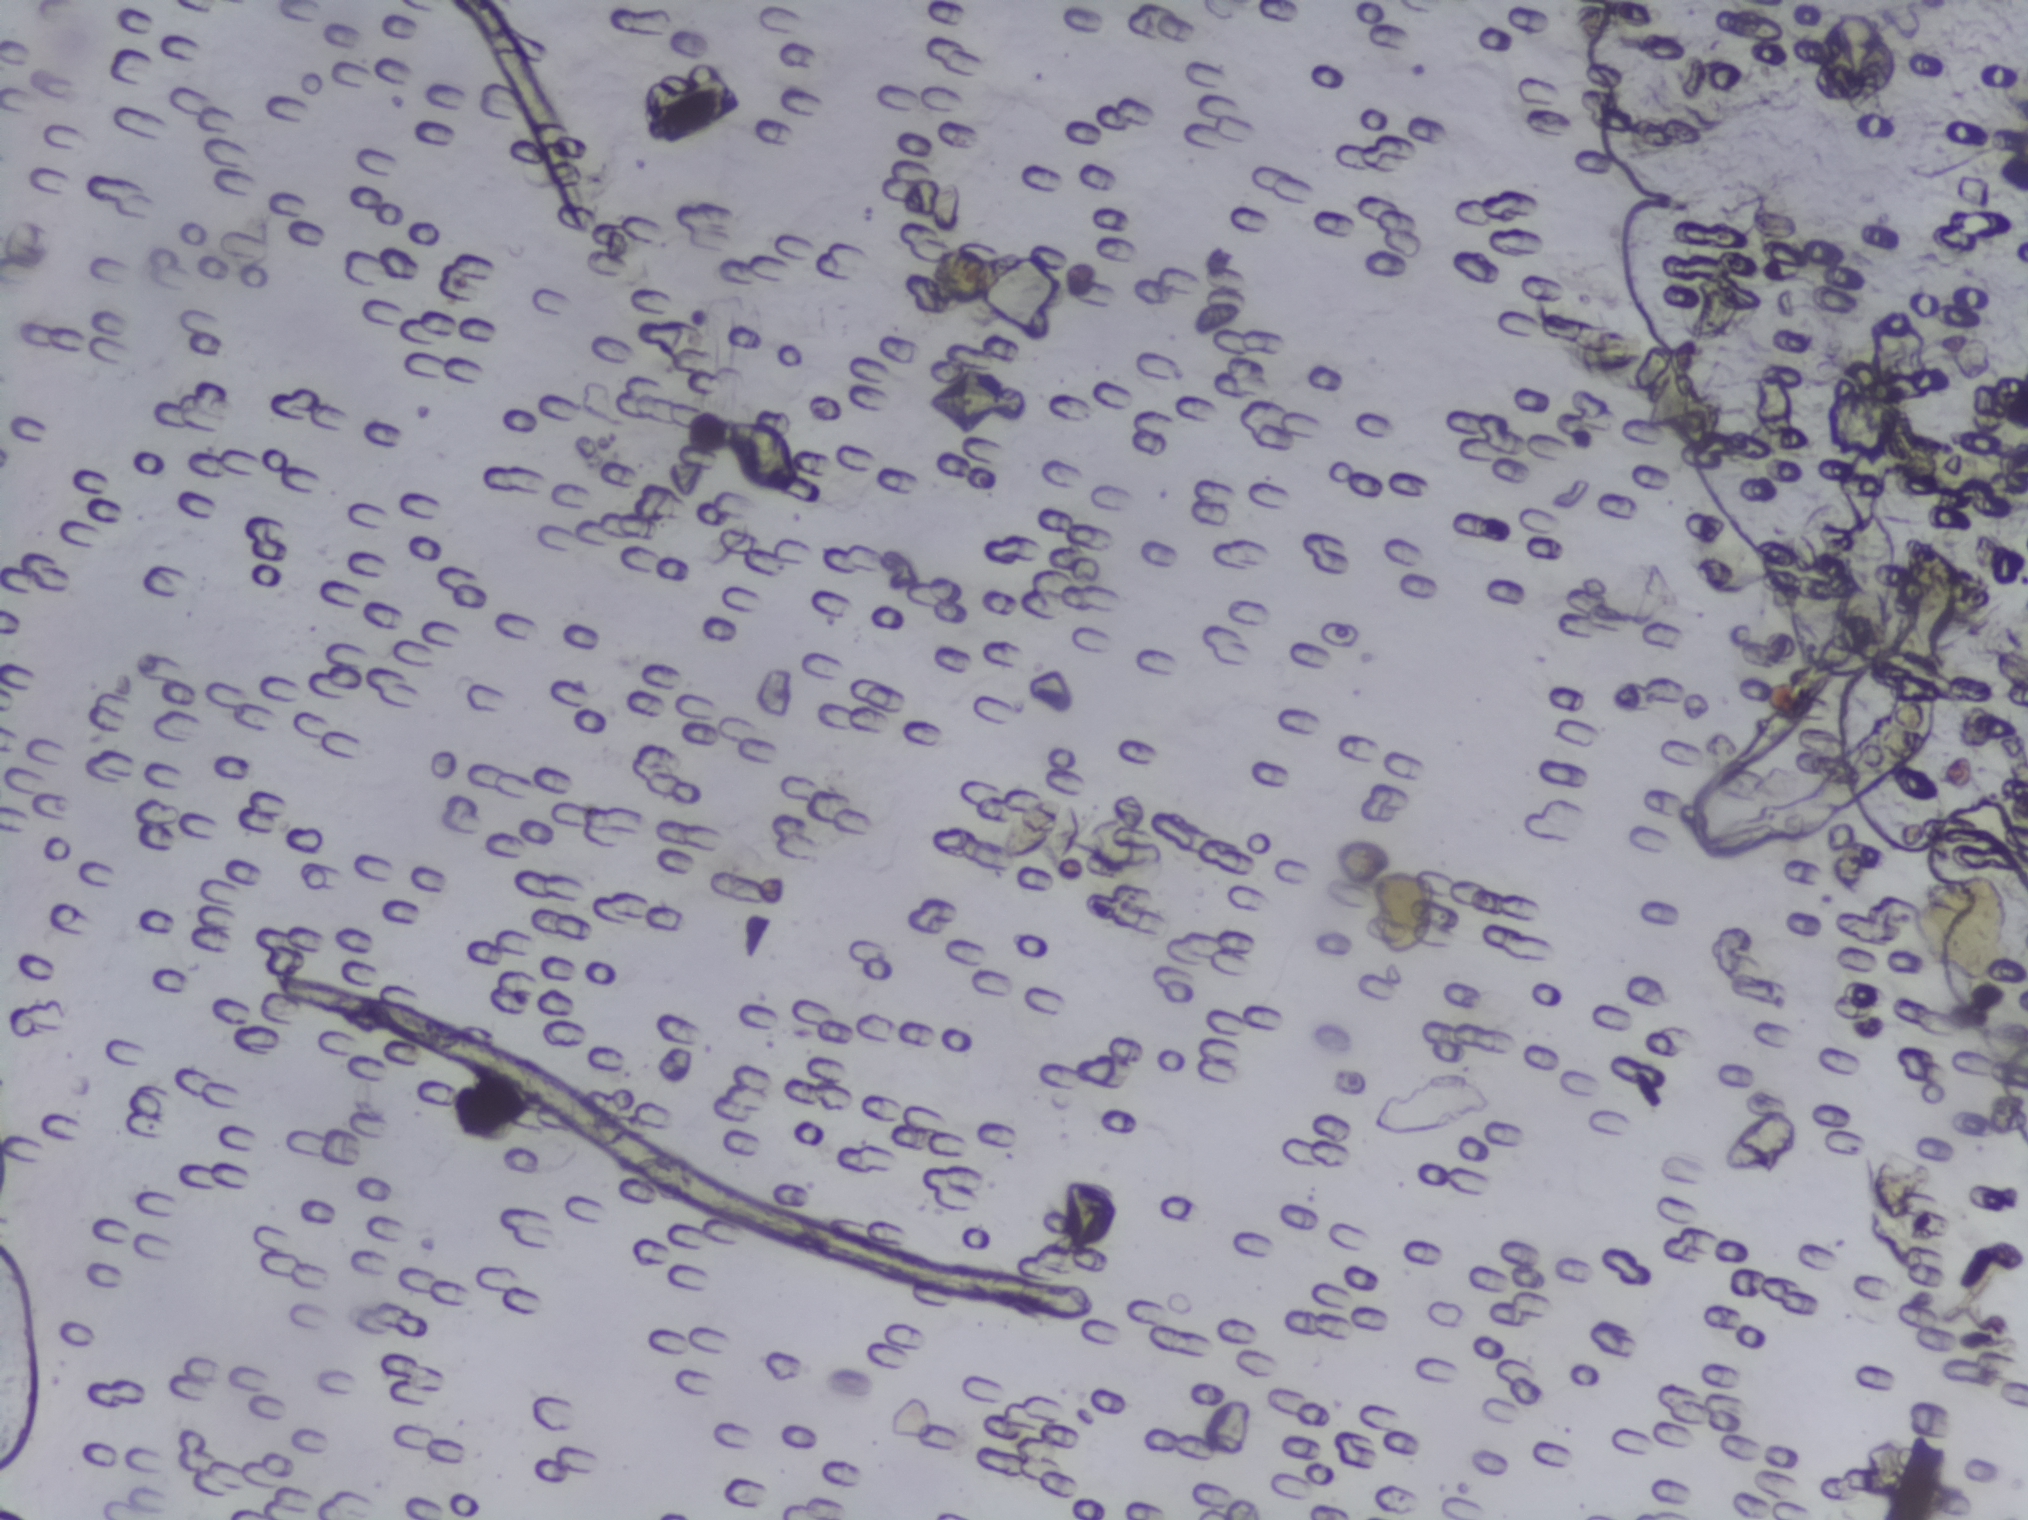
Photomicrograph of a urine filtration membrane, 4× objective.
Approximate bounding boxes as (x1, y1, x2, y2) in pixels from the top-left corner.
No area of this image was outlined as a Schistosoma egg.